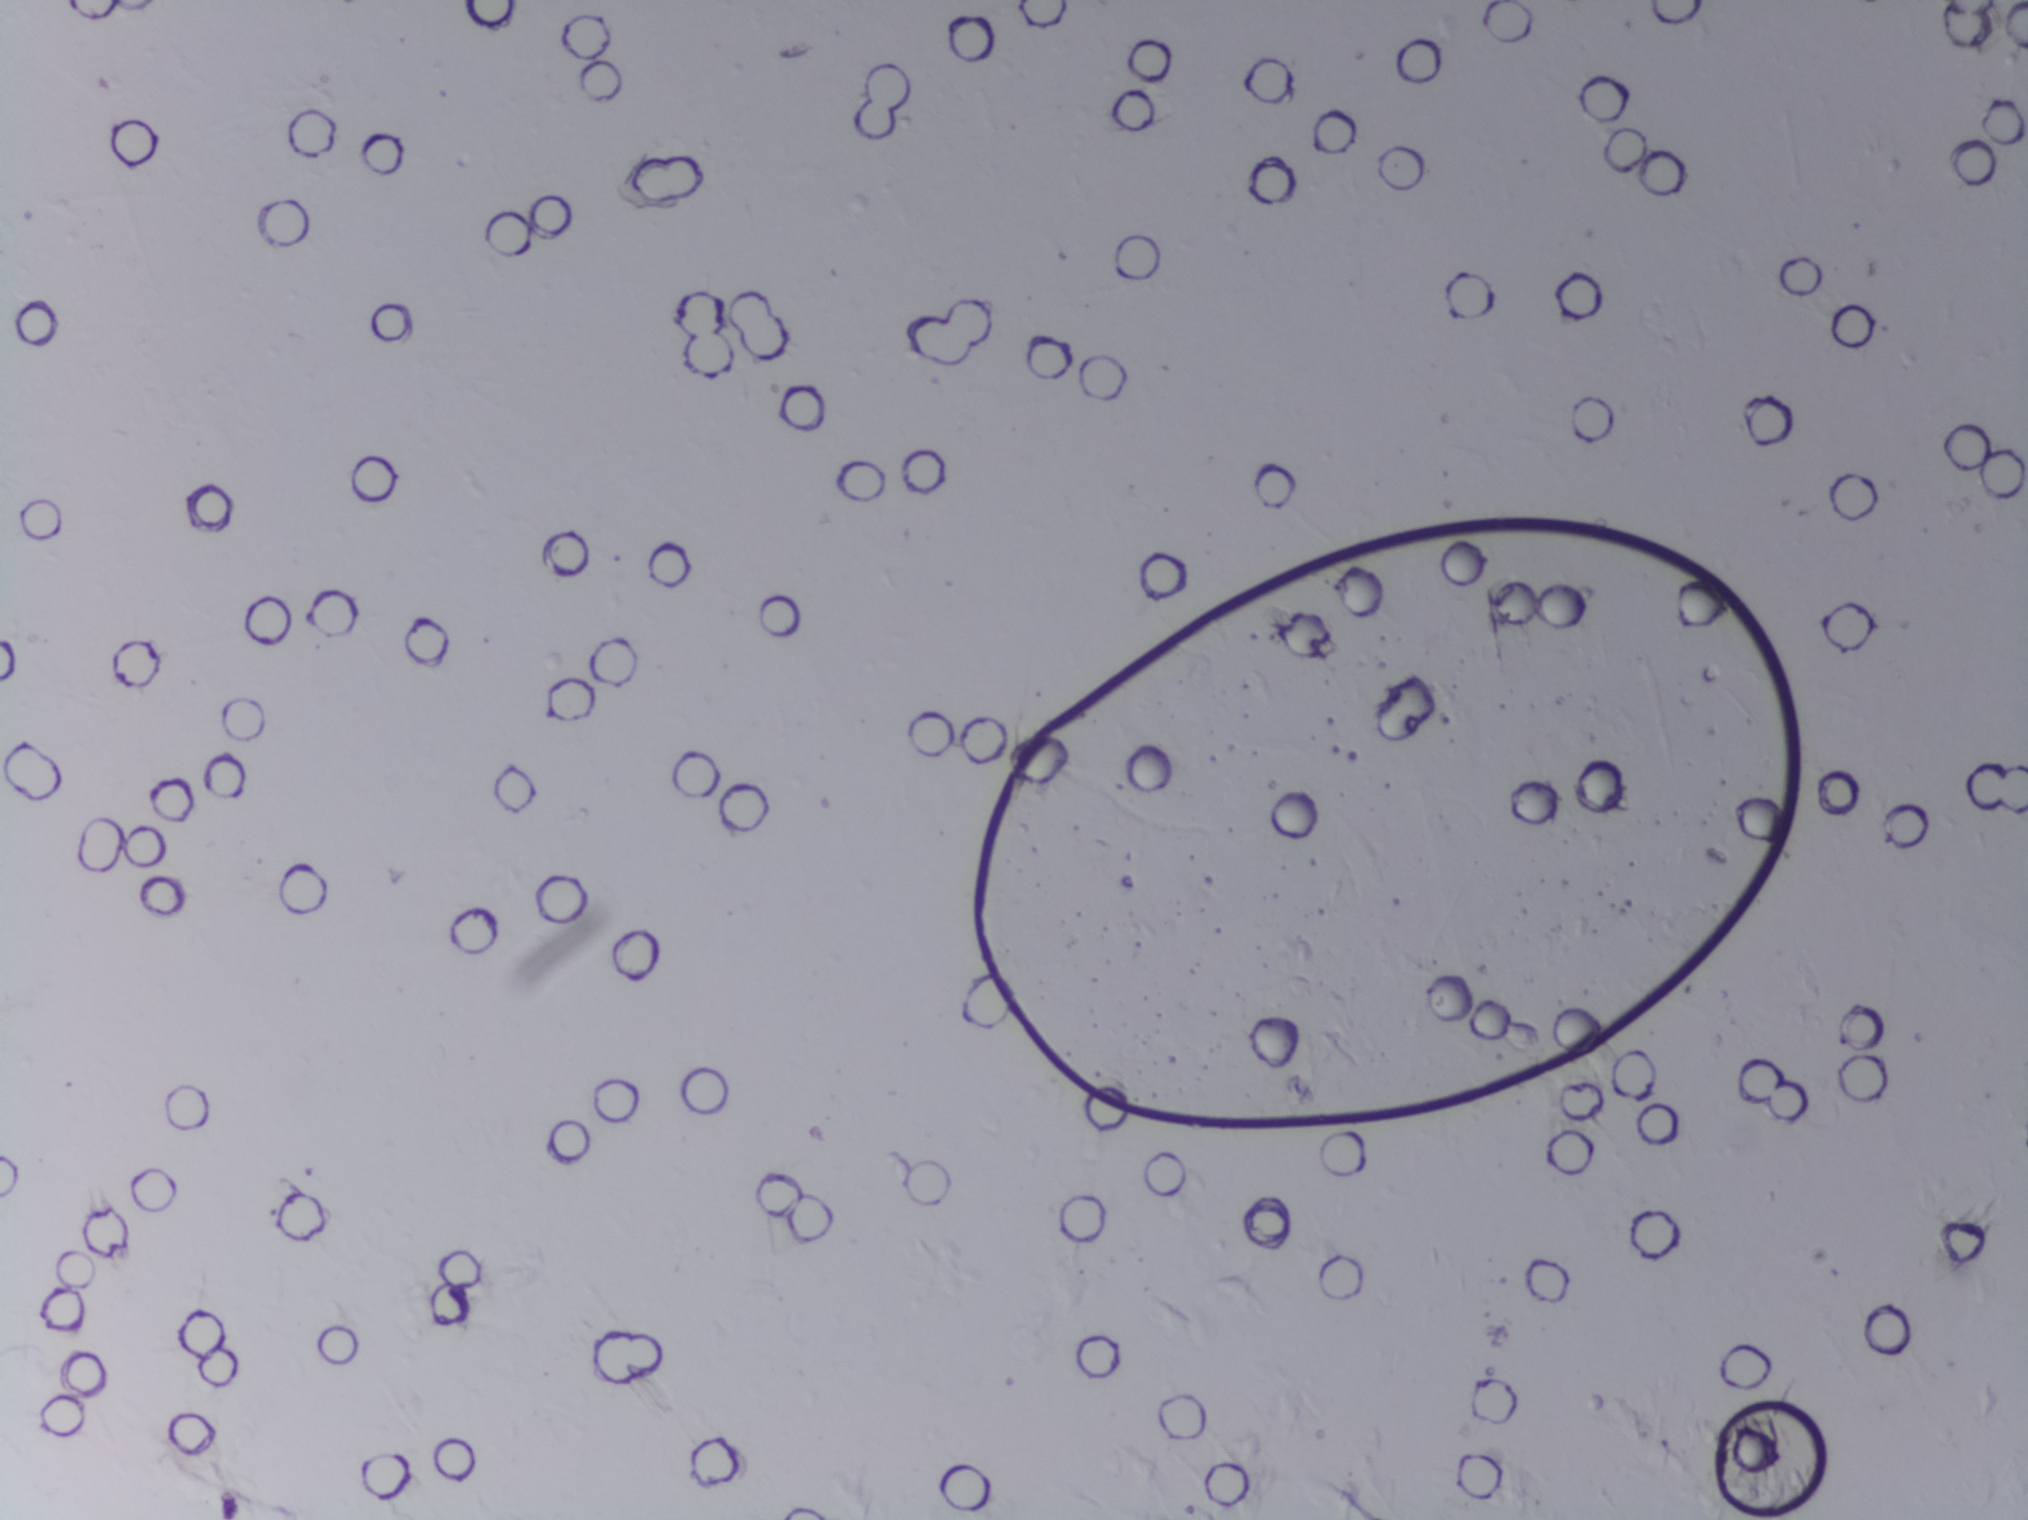
Urine filtration membrane under a 4× objective, photographed by an automated digital microscope.
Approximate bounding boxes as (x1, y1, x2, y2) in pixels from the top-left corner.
No Schistosoma egg is outlined in this image's expert annotation.